Photograph from an automated digital microscope: urine filter membrane, 4× objective.
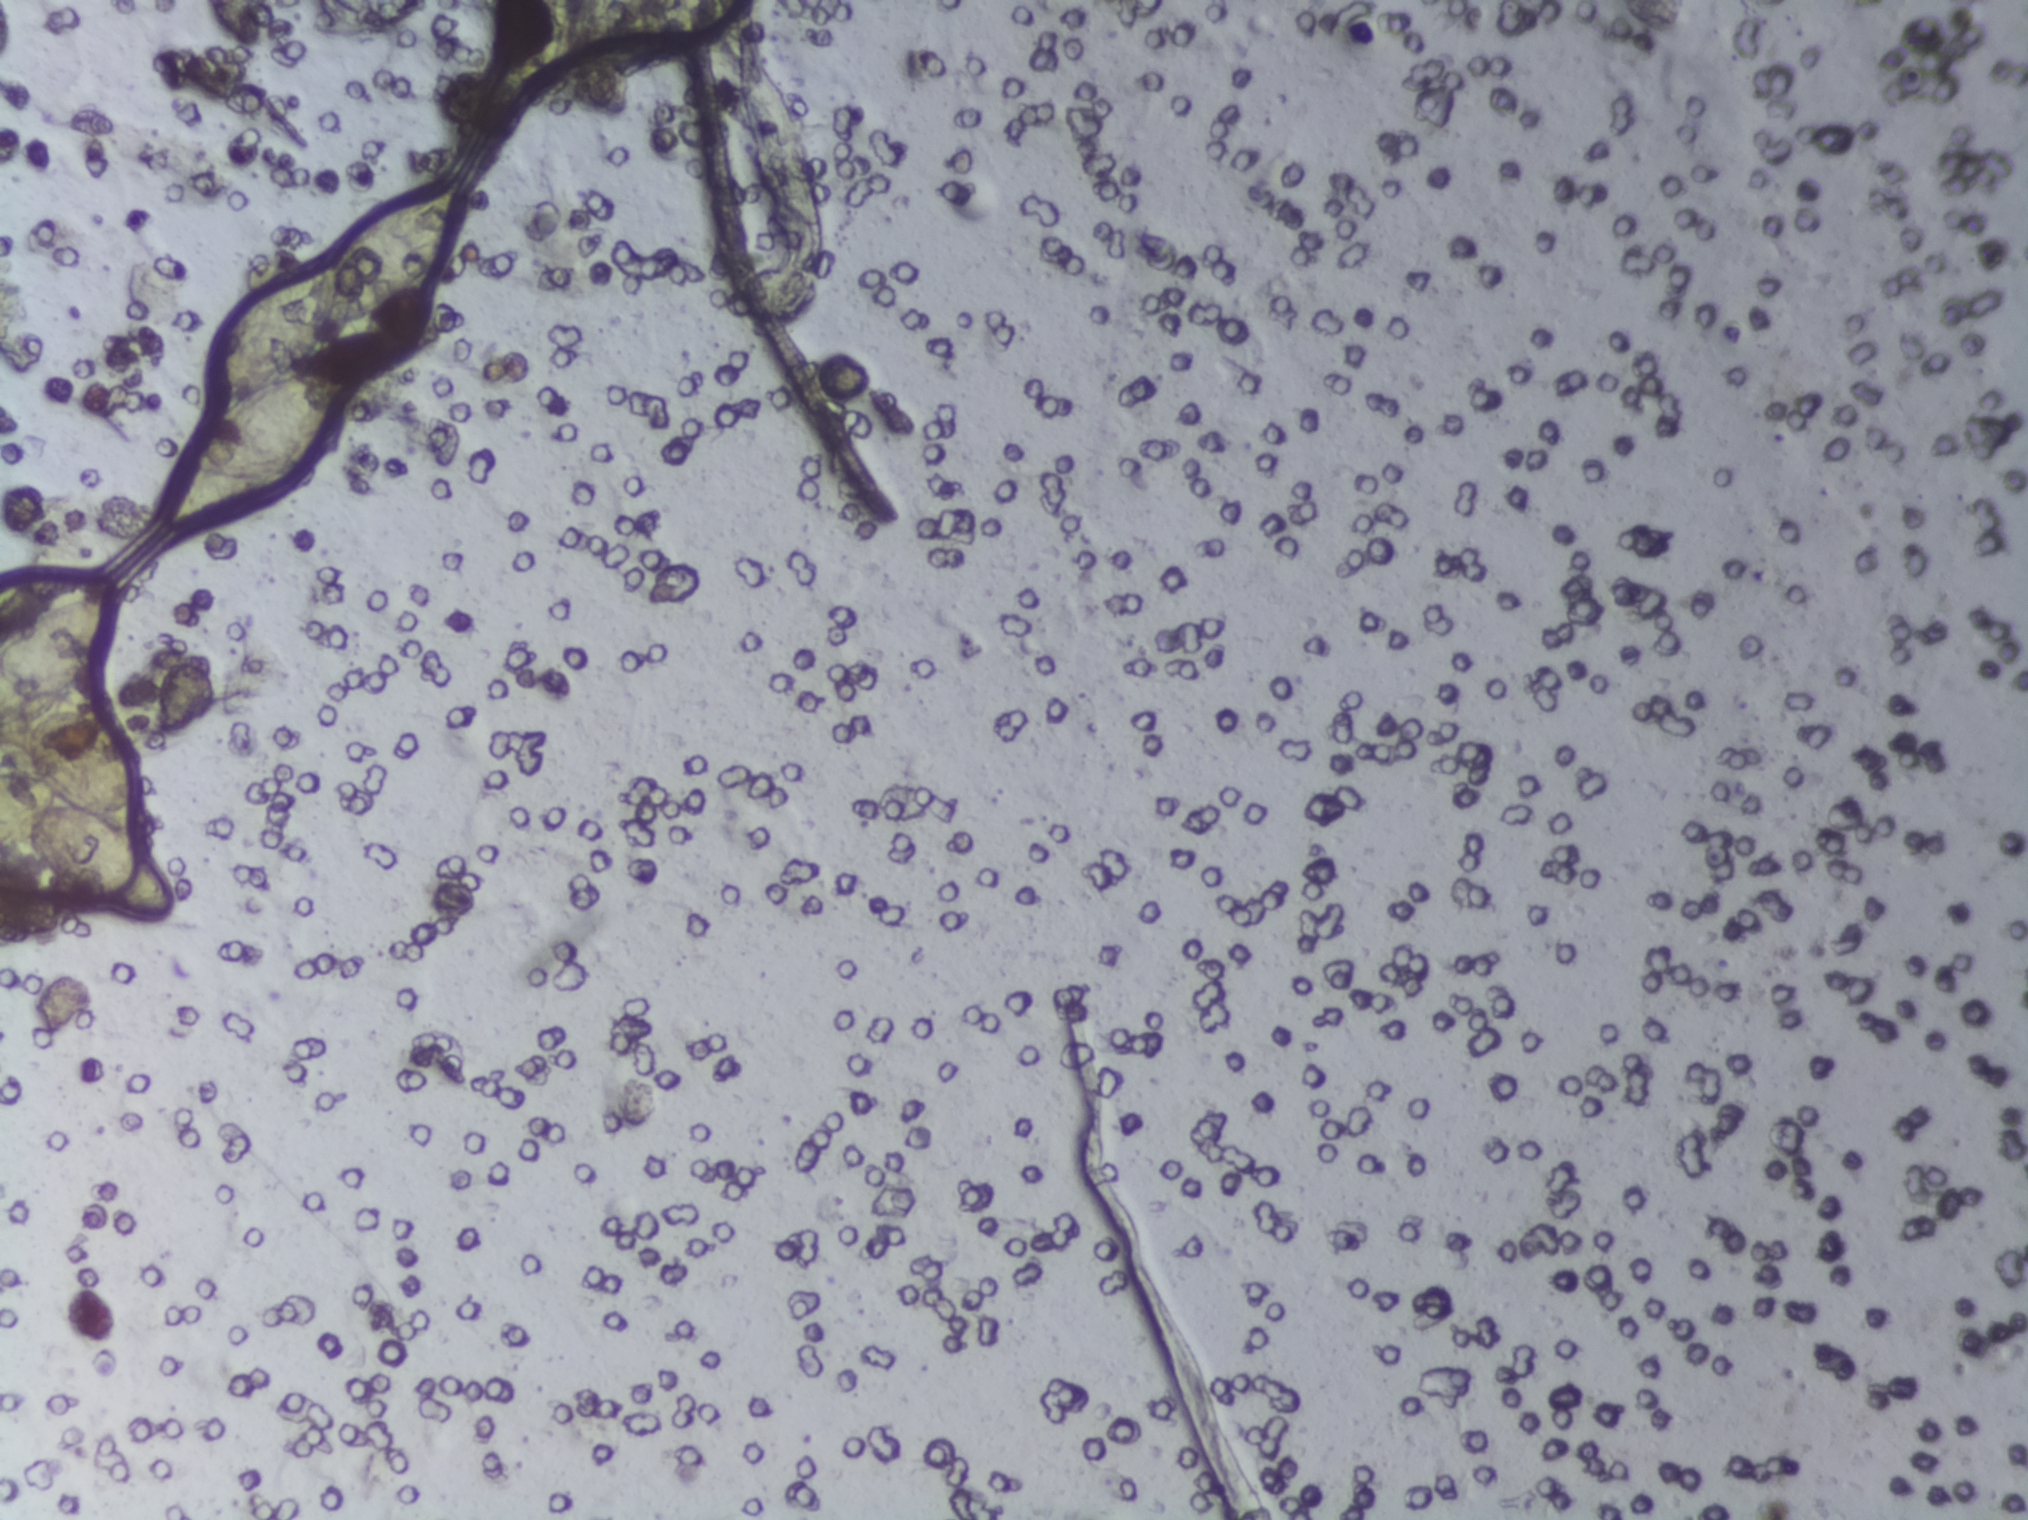
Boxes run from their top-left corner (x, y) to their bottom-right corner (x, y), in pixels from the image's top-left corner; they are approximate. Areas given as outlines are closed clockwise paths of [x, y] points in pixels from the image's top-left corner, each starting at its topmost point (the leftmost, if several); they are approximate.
Areas outlined as Schistosoma eggs, left to right:
1. box (0, 588) to (179, 922) (reaching the left edge of the frame)
2. outline [451, 181], [467, 190], [471, 212], [466, 242], [452, 260], [398, 302], [325, 326], [312, 353], [288, 373], [339, 368], [357, 375], [359, 420], [349, 445], [298, 485], [248, 510], [179, 525], [161, 518], [157, 506], [171, 477], [238, 400], [214, 401], [208, 392], [211, 359], [238, 306], [289, 272], [311, 265], [334, 268], [349, 235], [368, 215]
A single outlined area may contain several eggs.